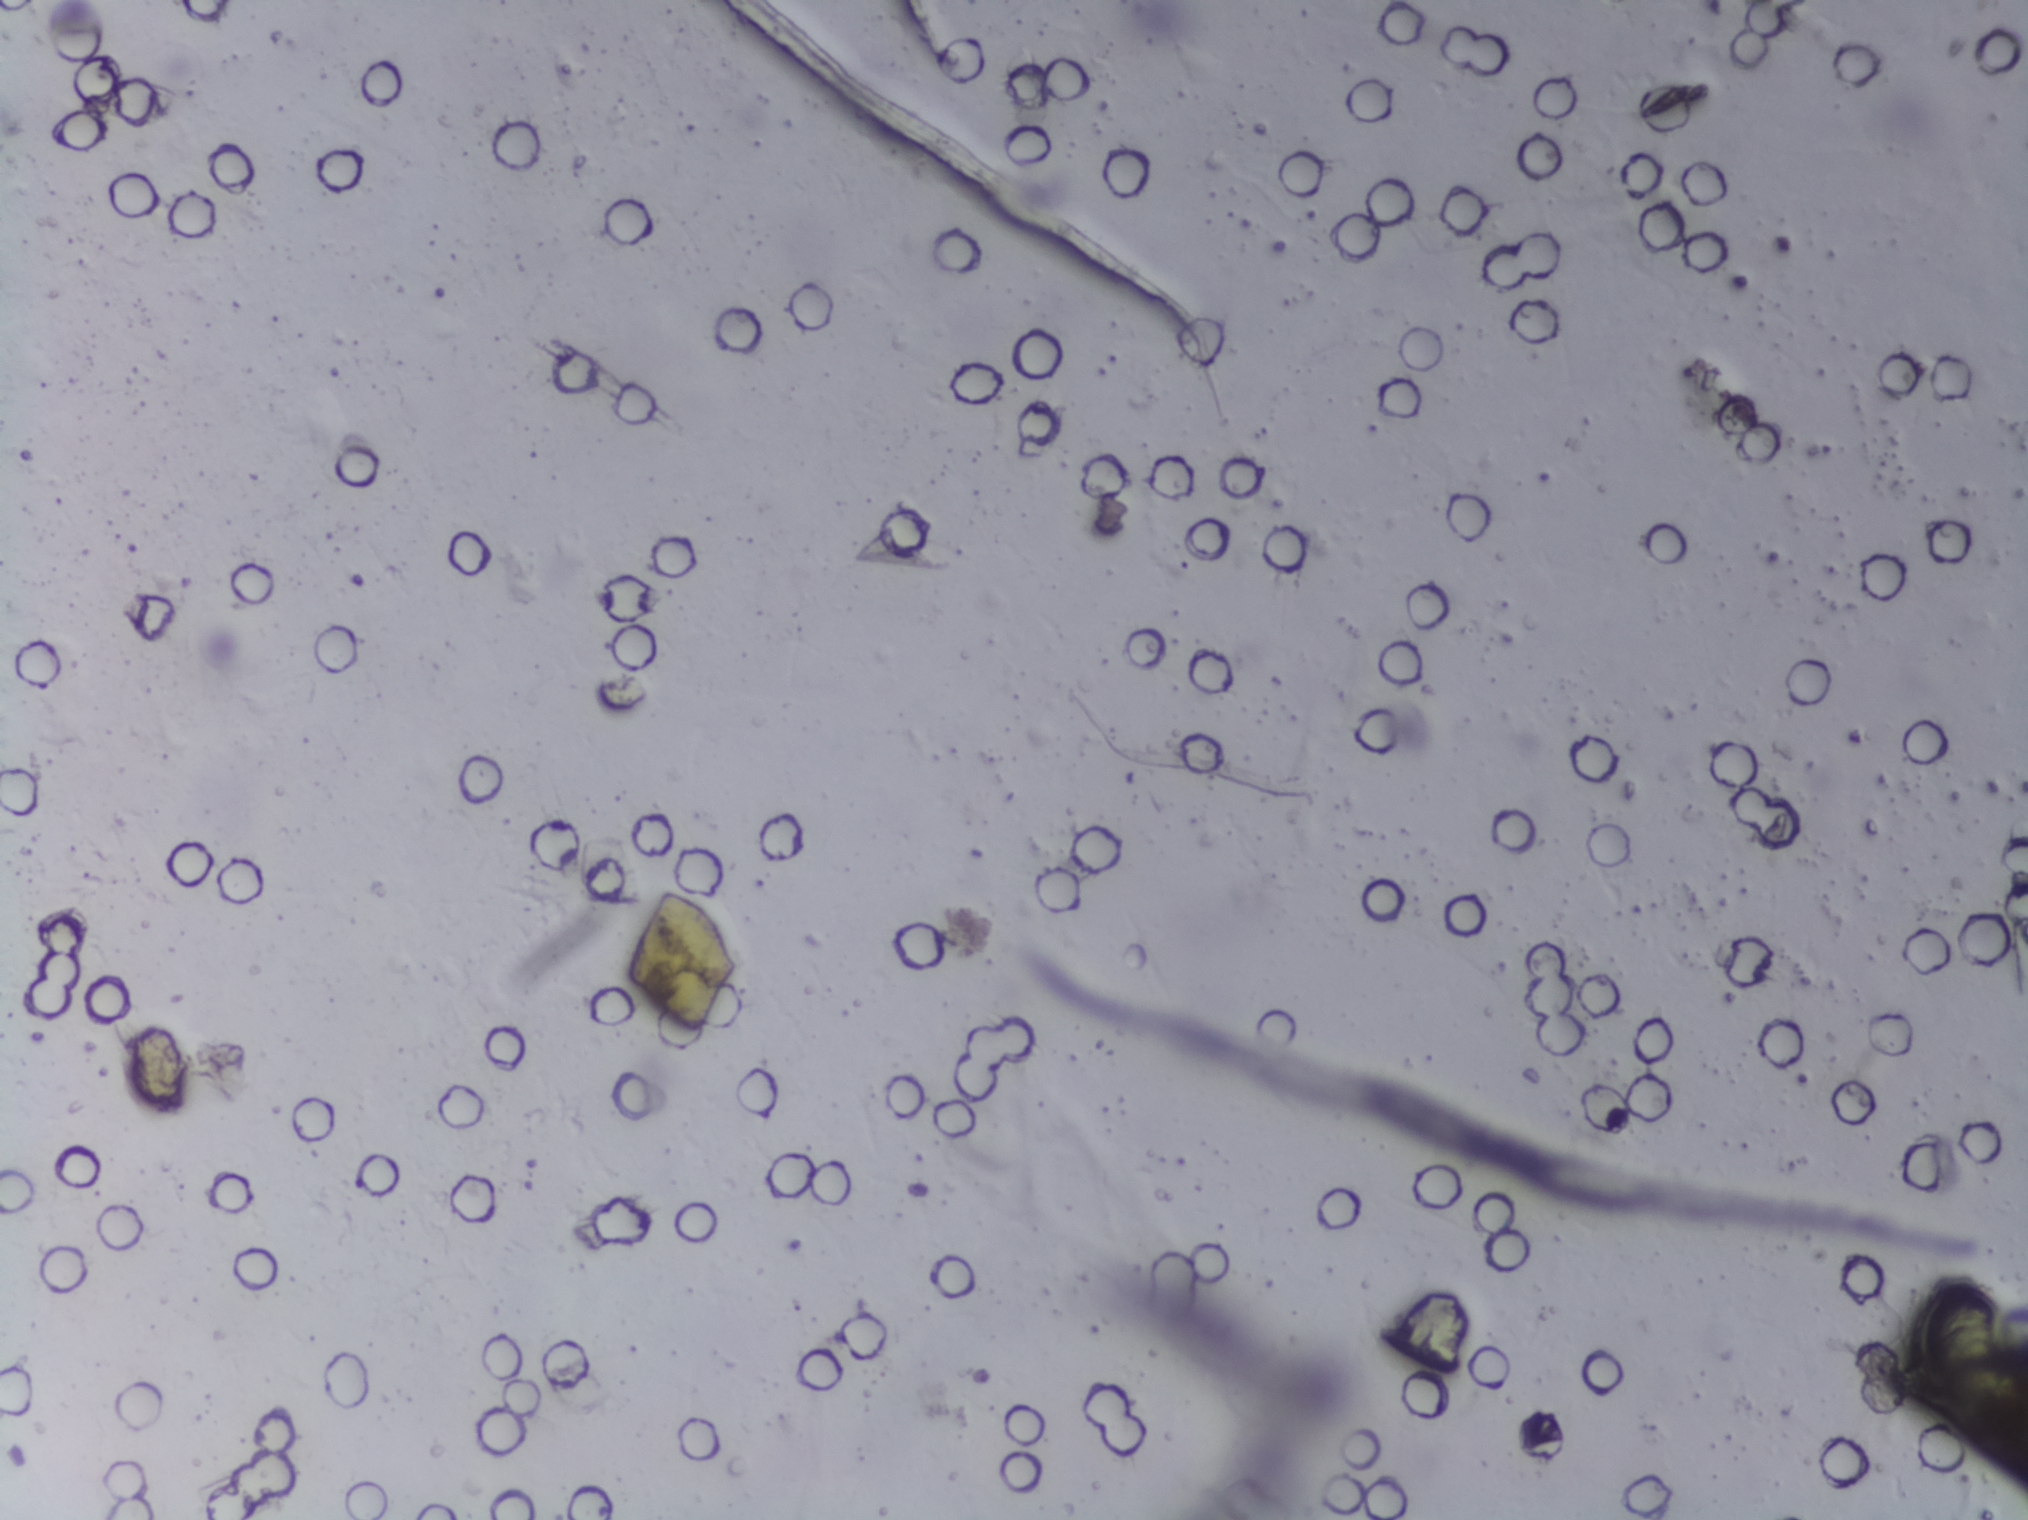
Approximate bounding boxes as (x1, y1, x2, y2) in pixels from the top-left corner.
Schistosoma eggs are outlined in one area of this image: (1908, 1271, 2021, 1419). The marked pixels themselves, not the box around them, cover about 0.4% of the image. An outlined area can hold more than one egg.
Urine filtration membrane under a 4× objective, photographed by an automated digital microscope. Field of view: about 1.5 mm wide and 1.1 mm high.